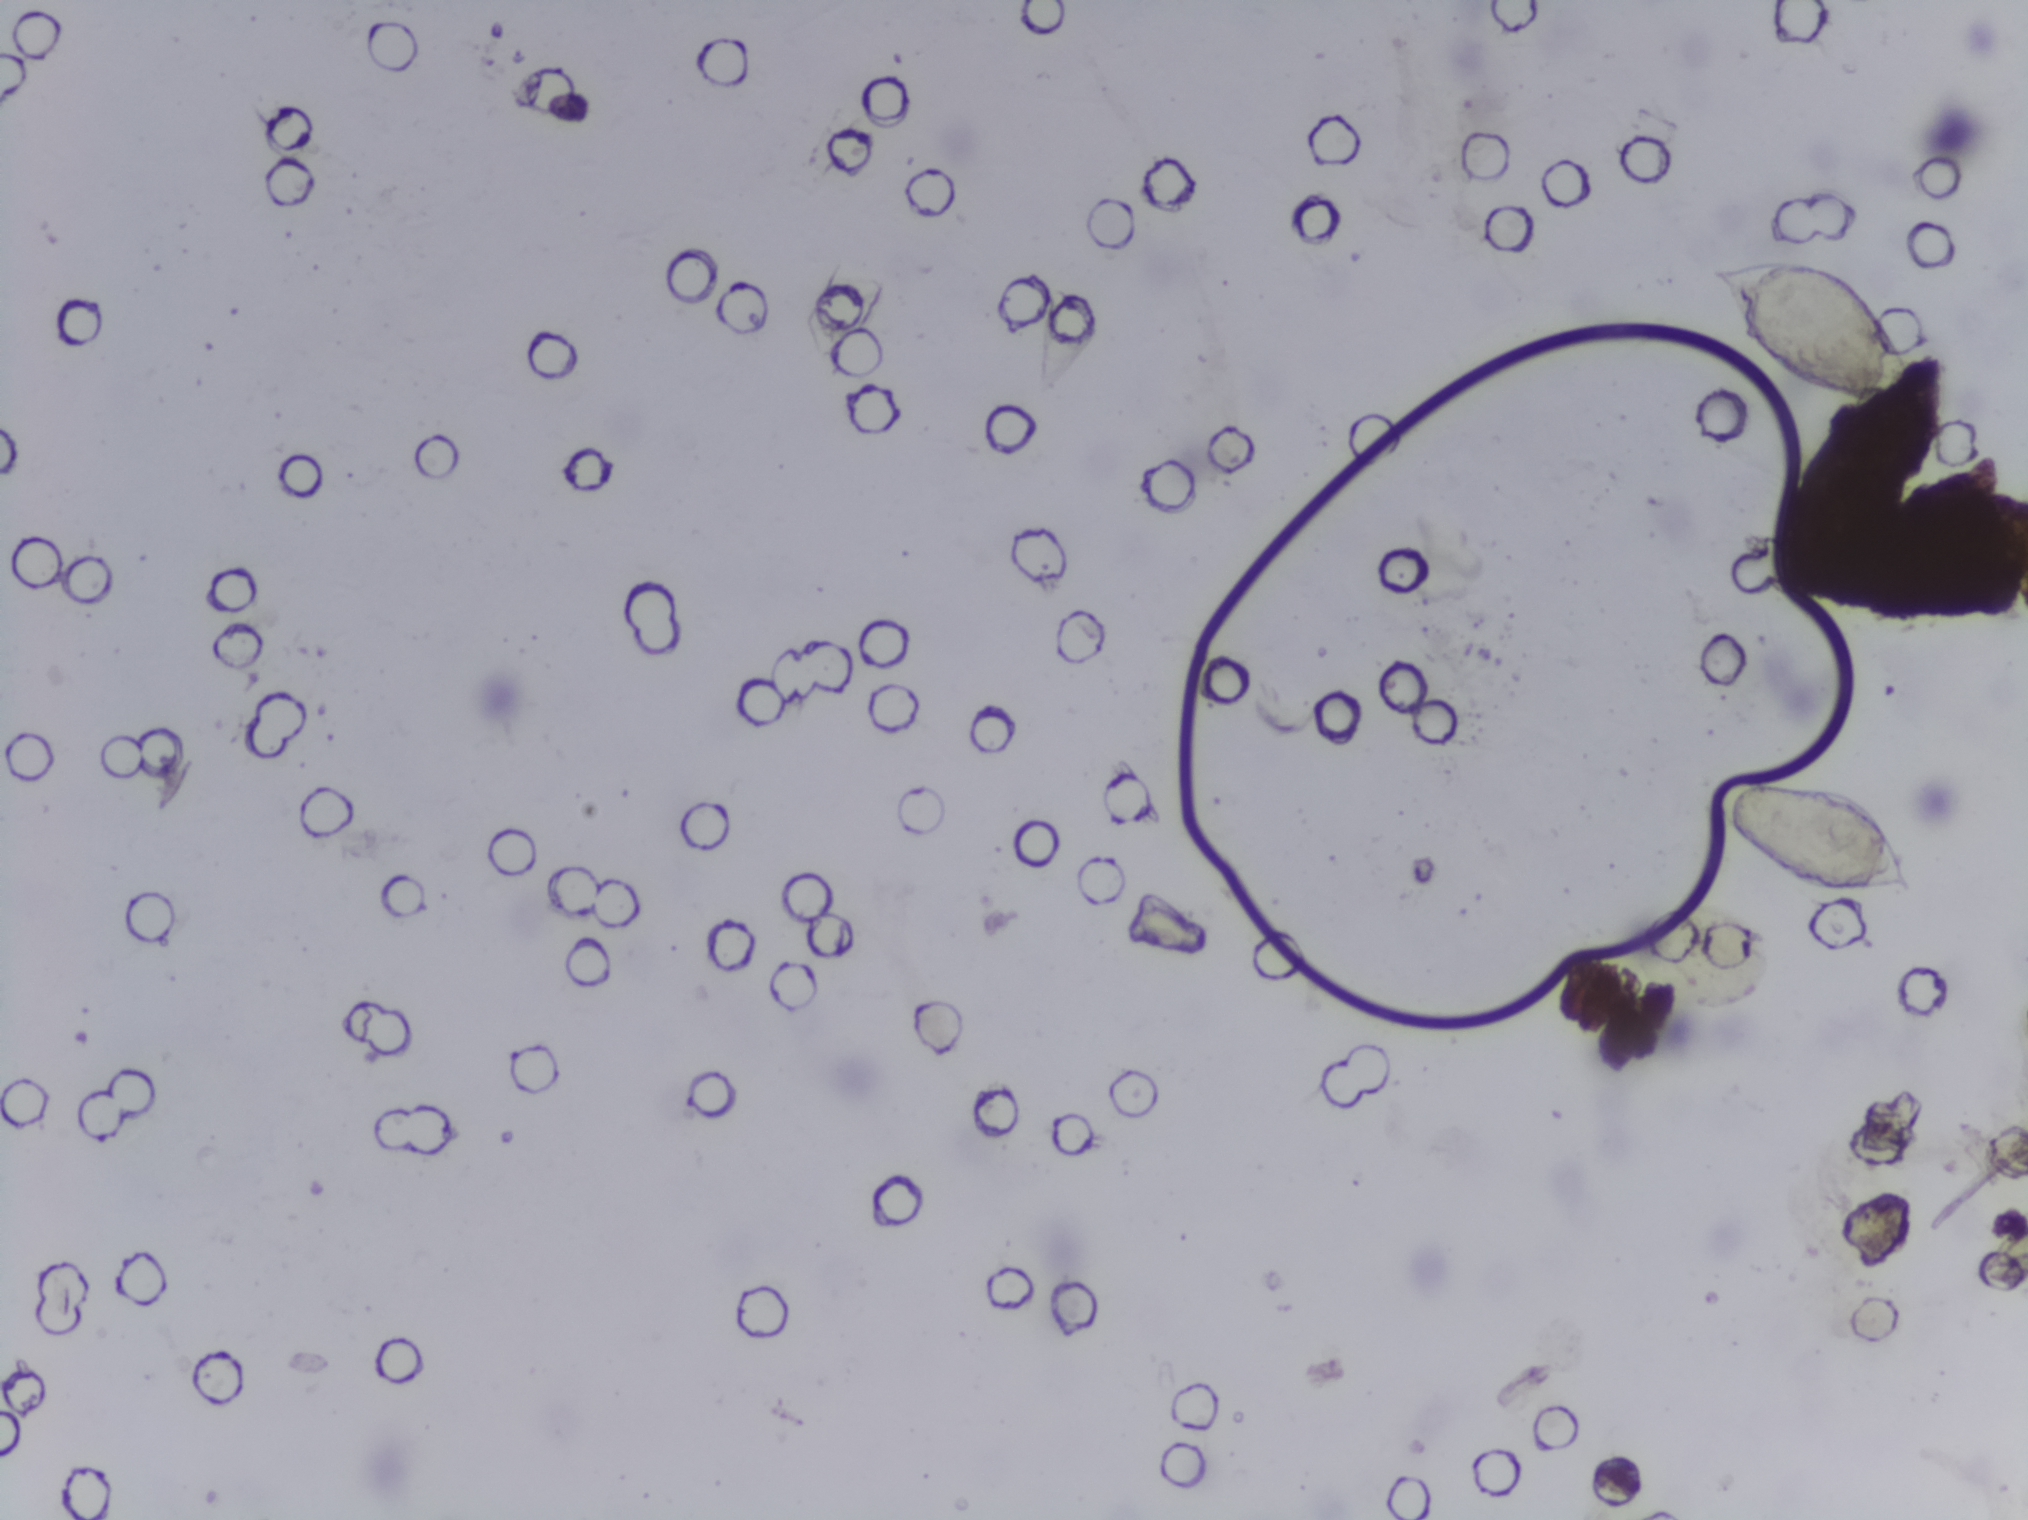
Photomicrograph of a urine filtration membrane, 4× objective.
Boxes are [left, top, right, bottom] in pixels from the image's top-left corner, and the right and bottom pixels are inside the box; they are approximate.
{"schistosoma_egg_areas_xyxy_px": [[1712, 257, 1913, 408], [1717, 776, 1917, 895]]}
The marked pixels themselves, not the boxes around them, cover about 1.1% of the image. An outlined area can hold more than one egg.